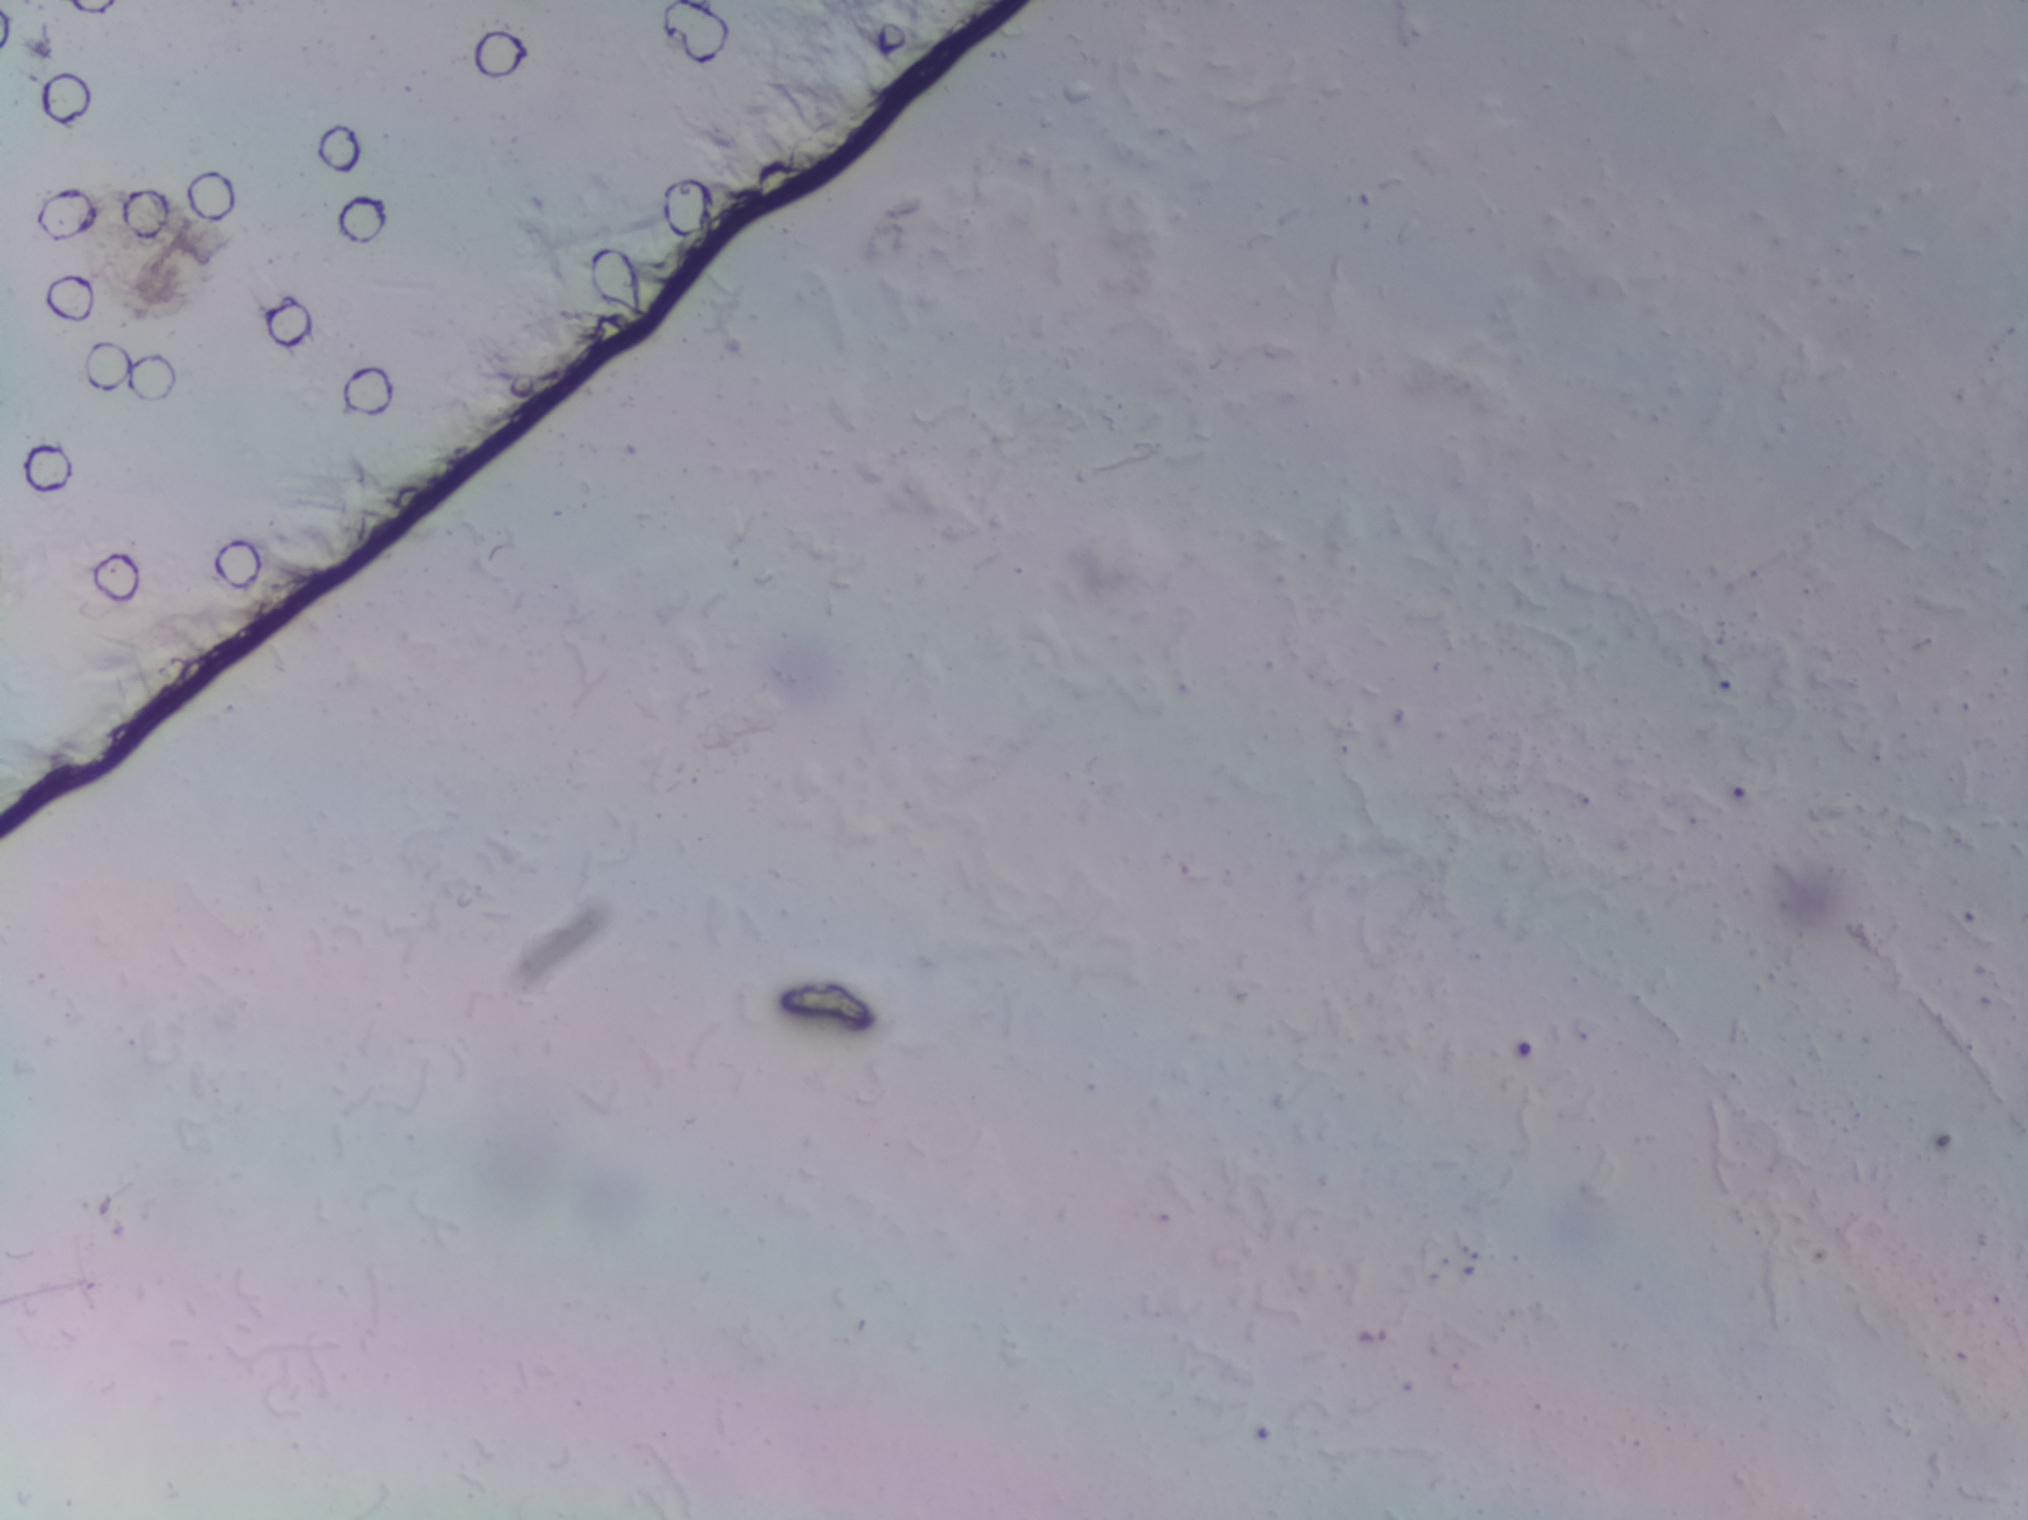
Photomicrograph of a urine filtration membrane, 4× objective.
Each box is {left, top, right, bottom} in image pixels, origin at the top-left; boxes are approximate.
No Schistosoma egg is outlined in this image's expert annotation.